Urine filter membrane photographed through a 4× microscope objective.
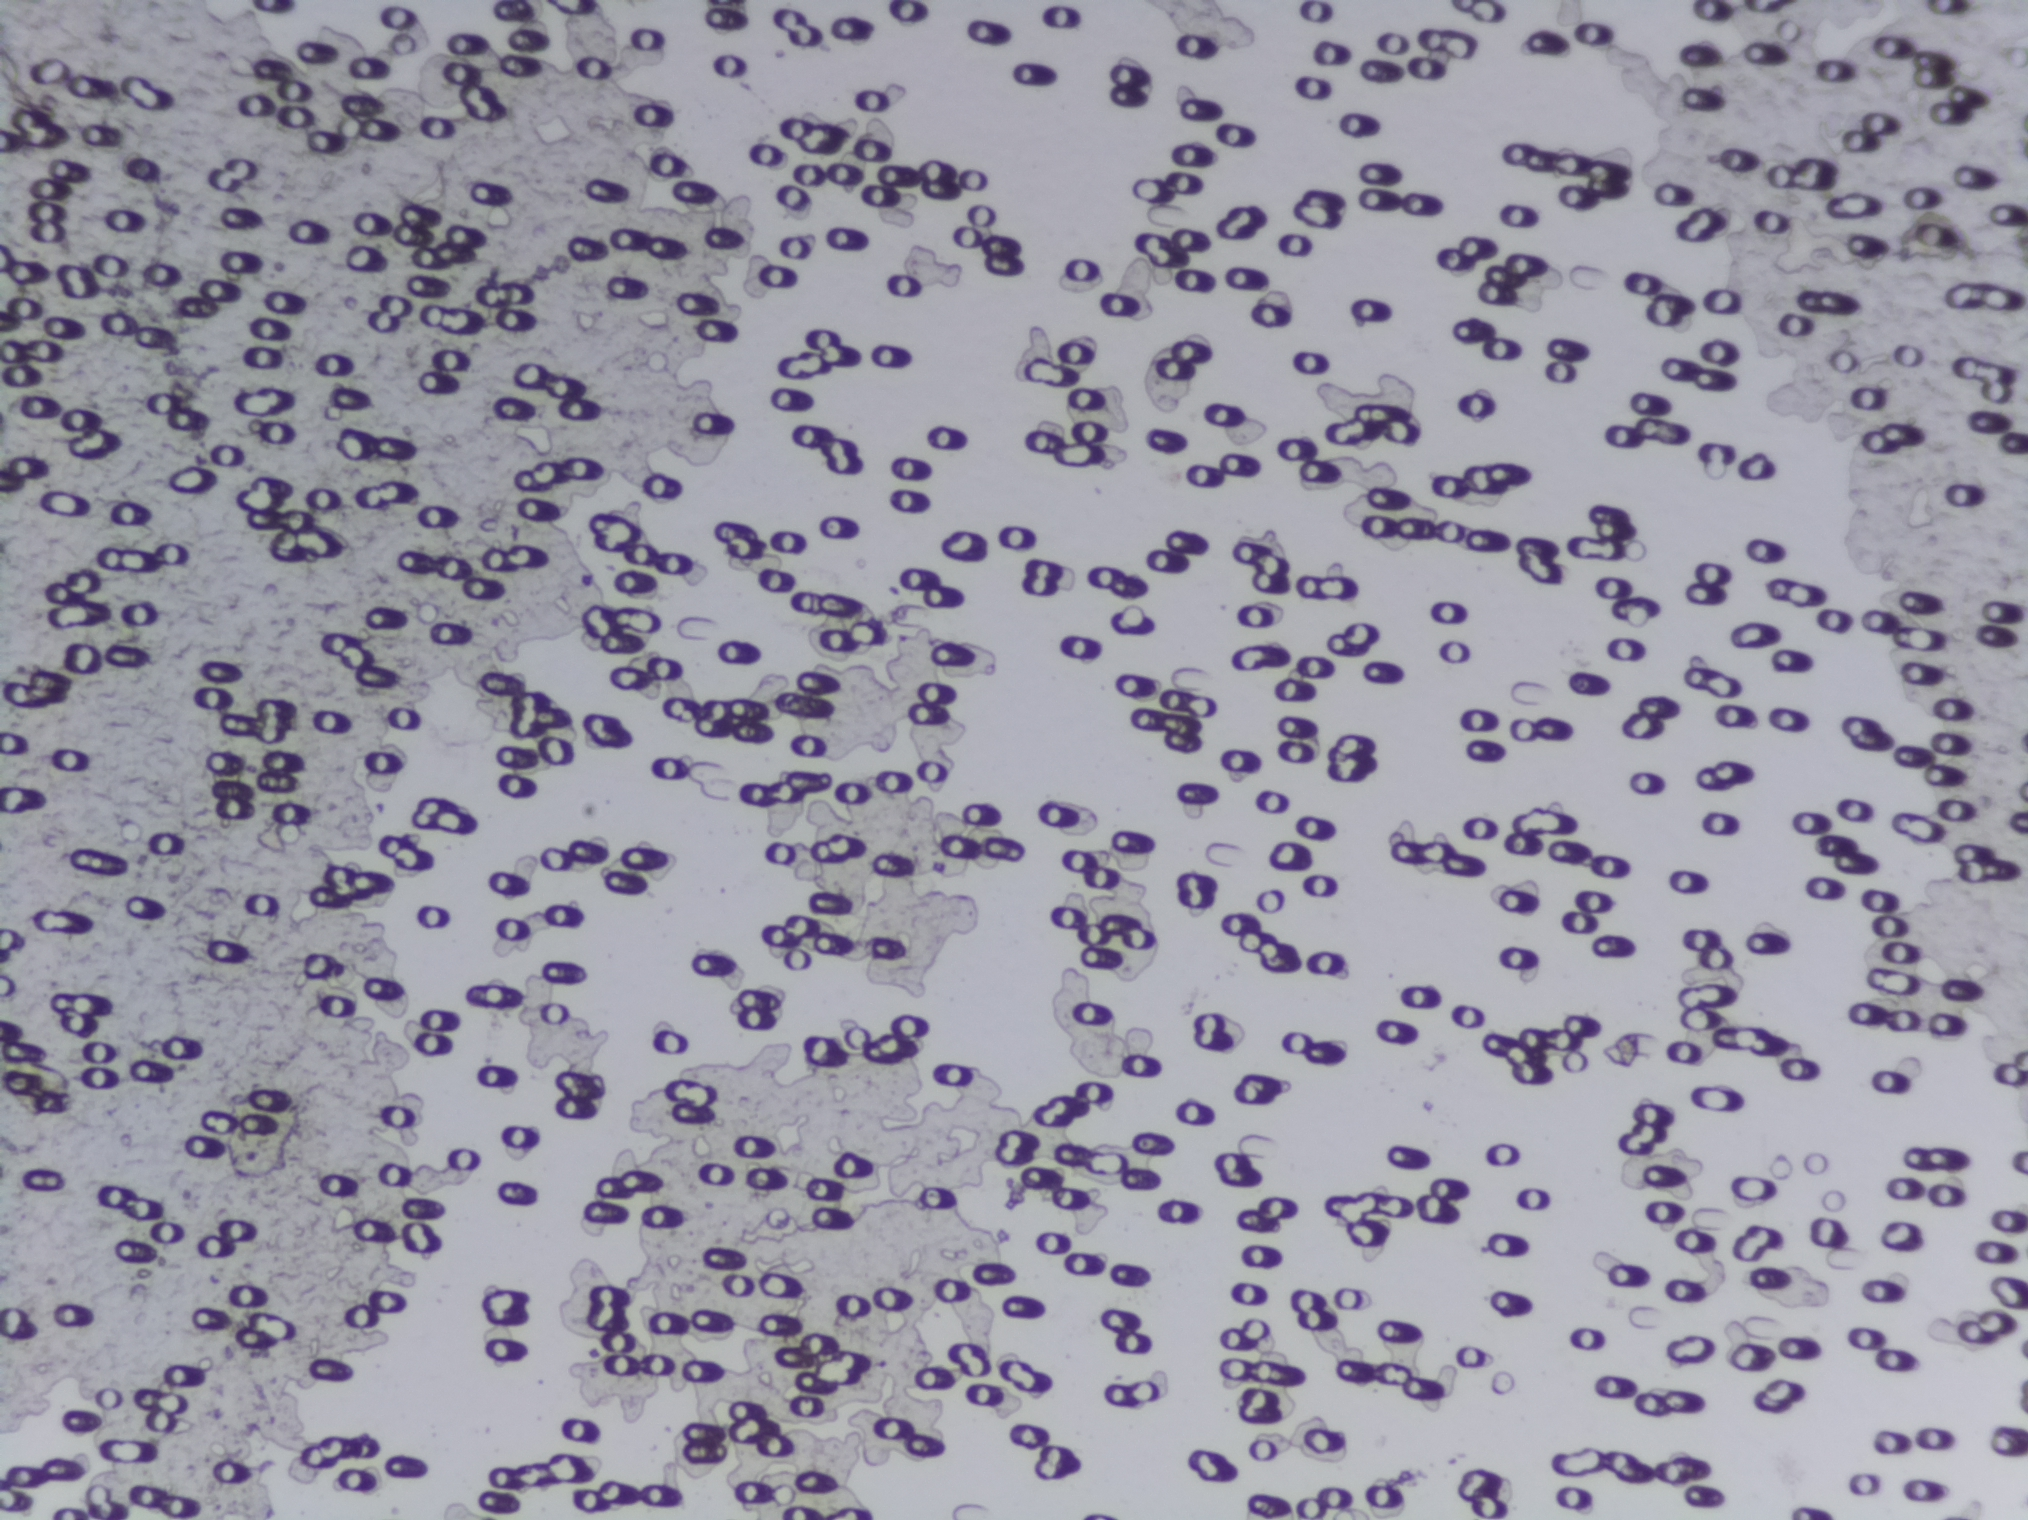
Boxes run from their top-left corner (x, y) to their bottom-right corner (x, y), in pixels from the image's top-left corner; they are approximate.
The expert annotation marks no Schistosoma egg in this field of view.